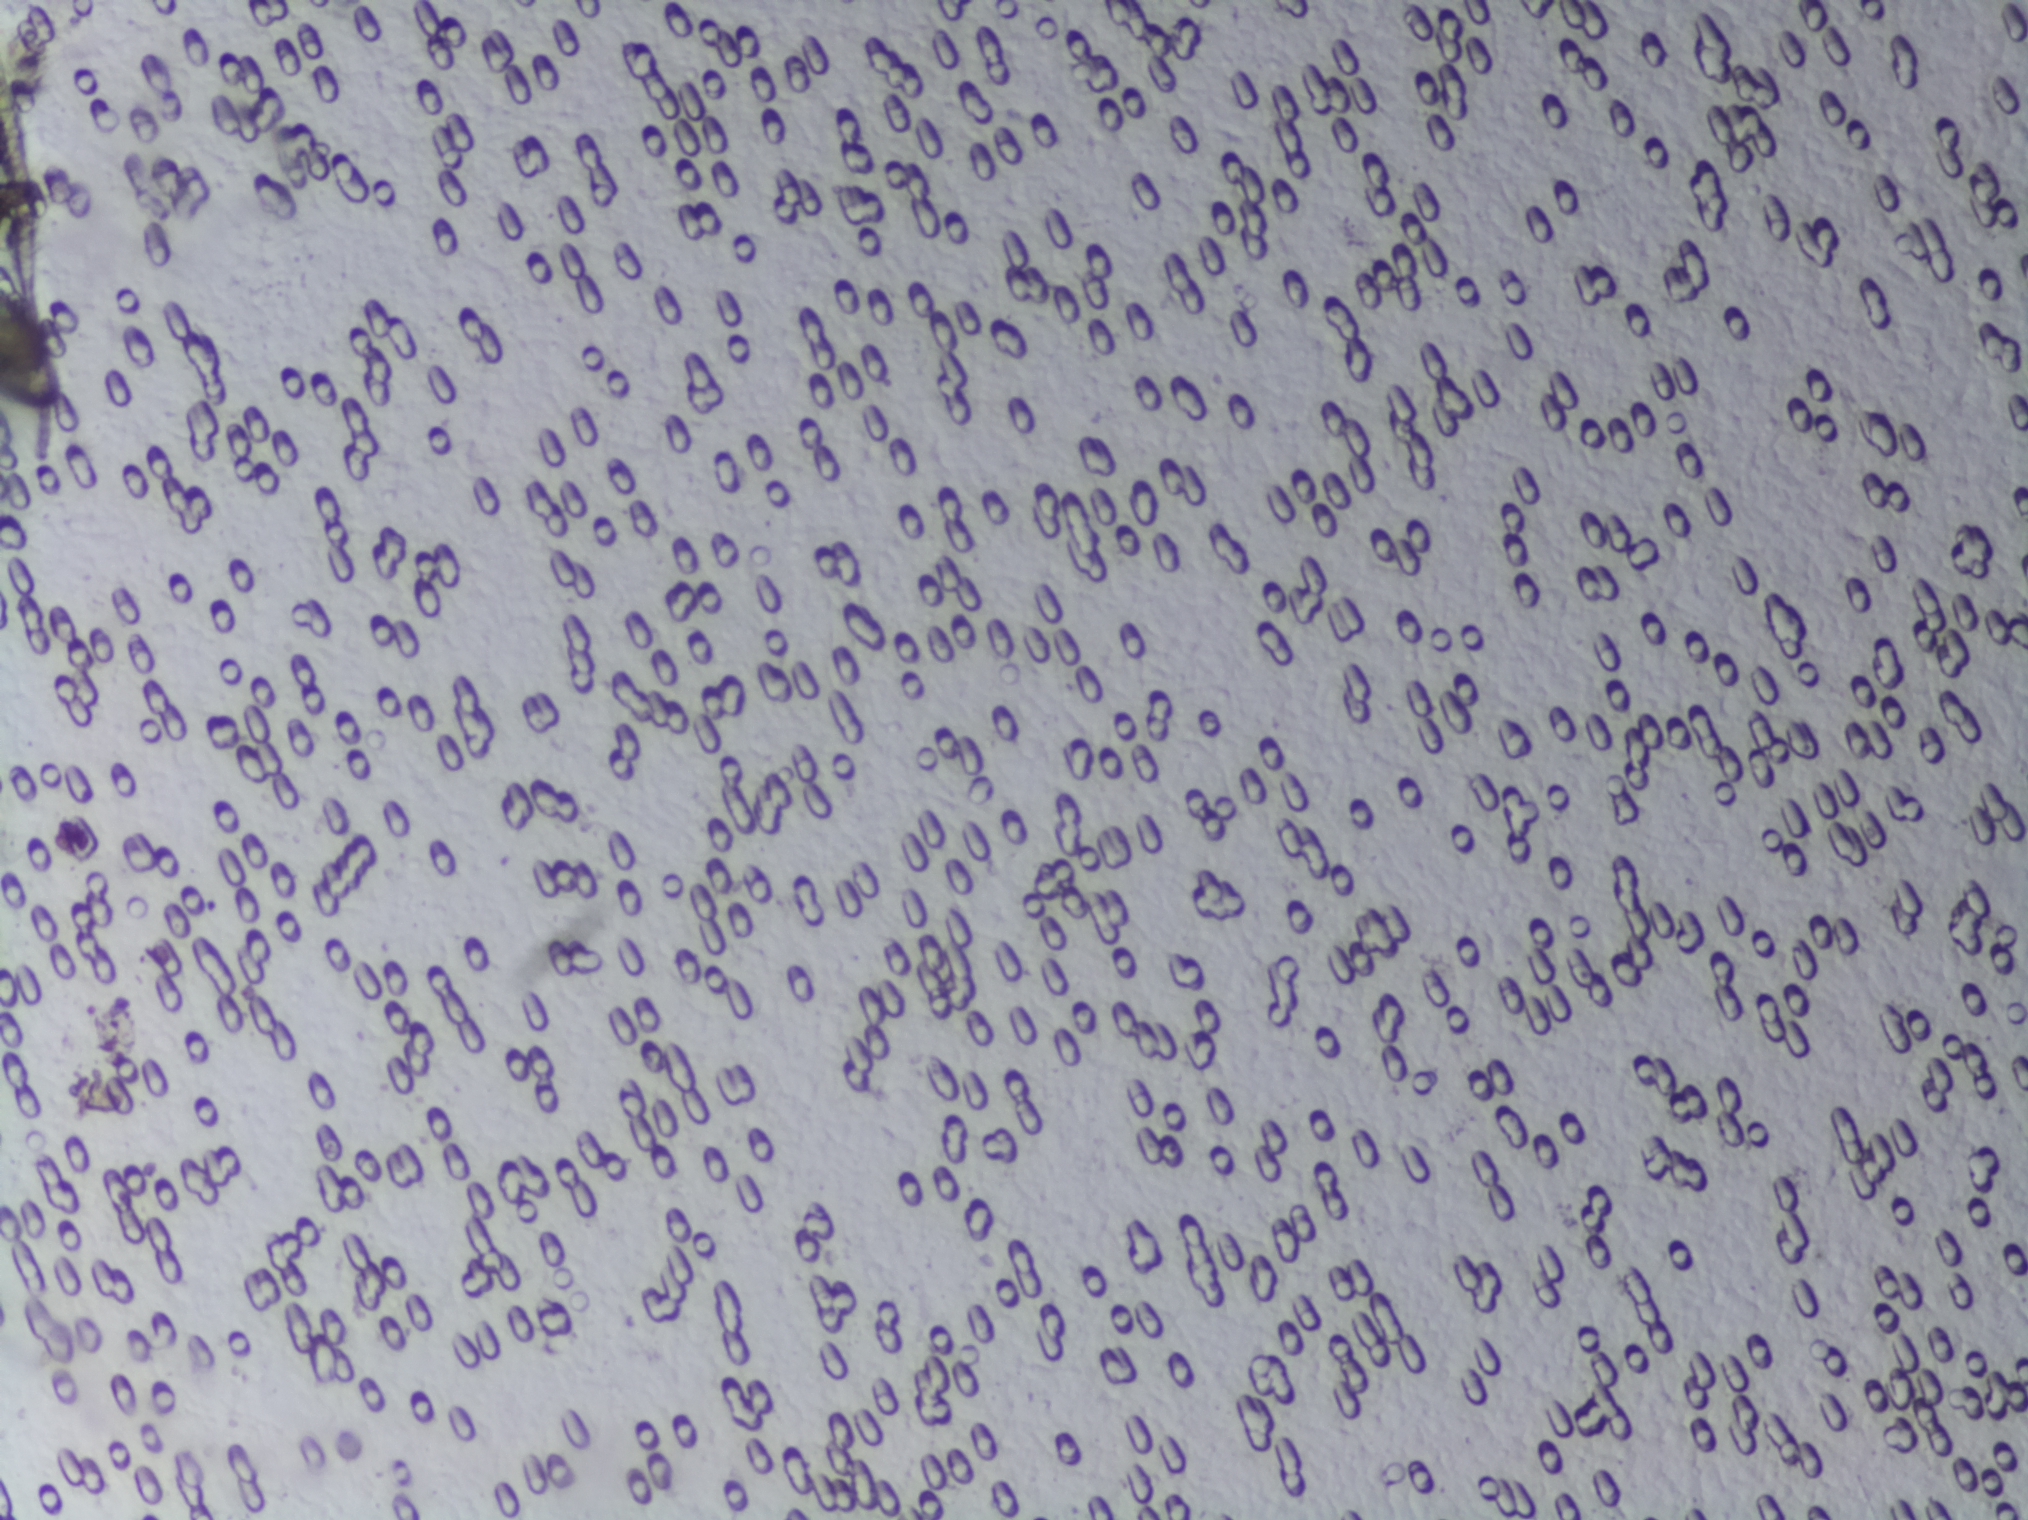
Urine filter membrane photographed through a 4× microscope objective.
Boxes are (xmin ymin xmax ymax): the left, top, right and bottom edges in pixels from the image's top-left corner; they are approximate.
Schistosoma egg areas, outlined: (xmin=0 ymin=279 xmax=64 ymax=412) (reaching the left edge of the frame). A single outlined area may contain several eggs.